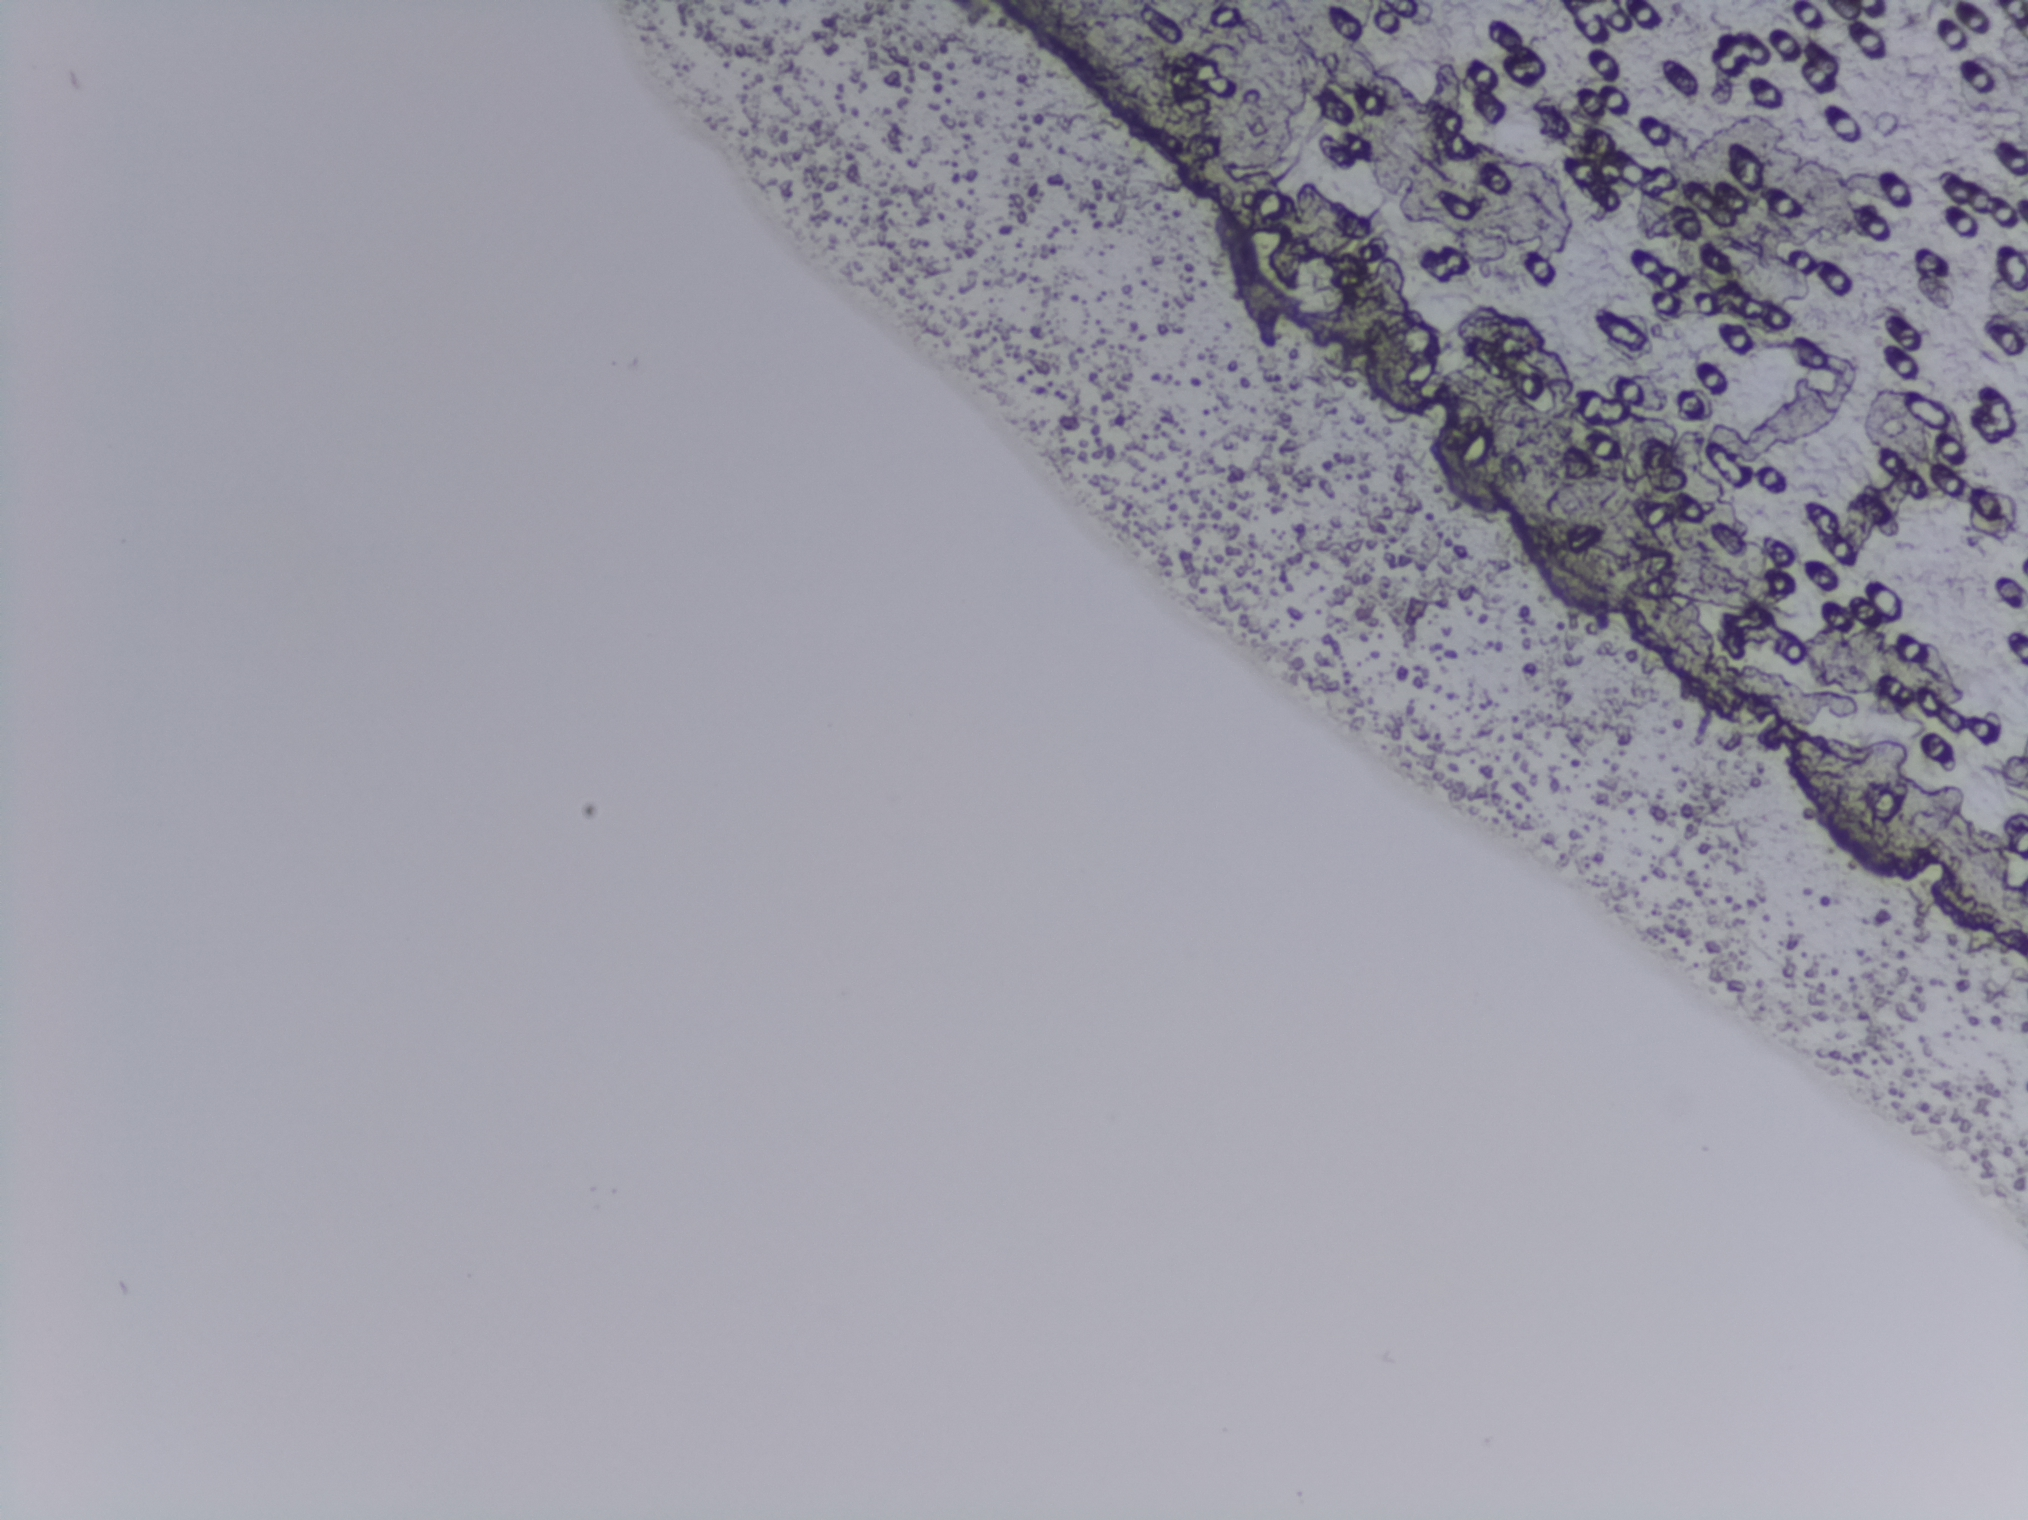
One field of view of a urine filter membrane, 4× objective, 2028 × 1520 pixels.
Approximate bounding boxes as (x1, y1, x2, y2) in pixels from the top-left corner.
The expert annotation marks no Schistosoma egg in this field of view.